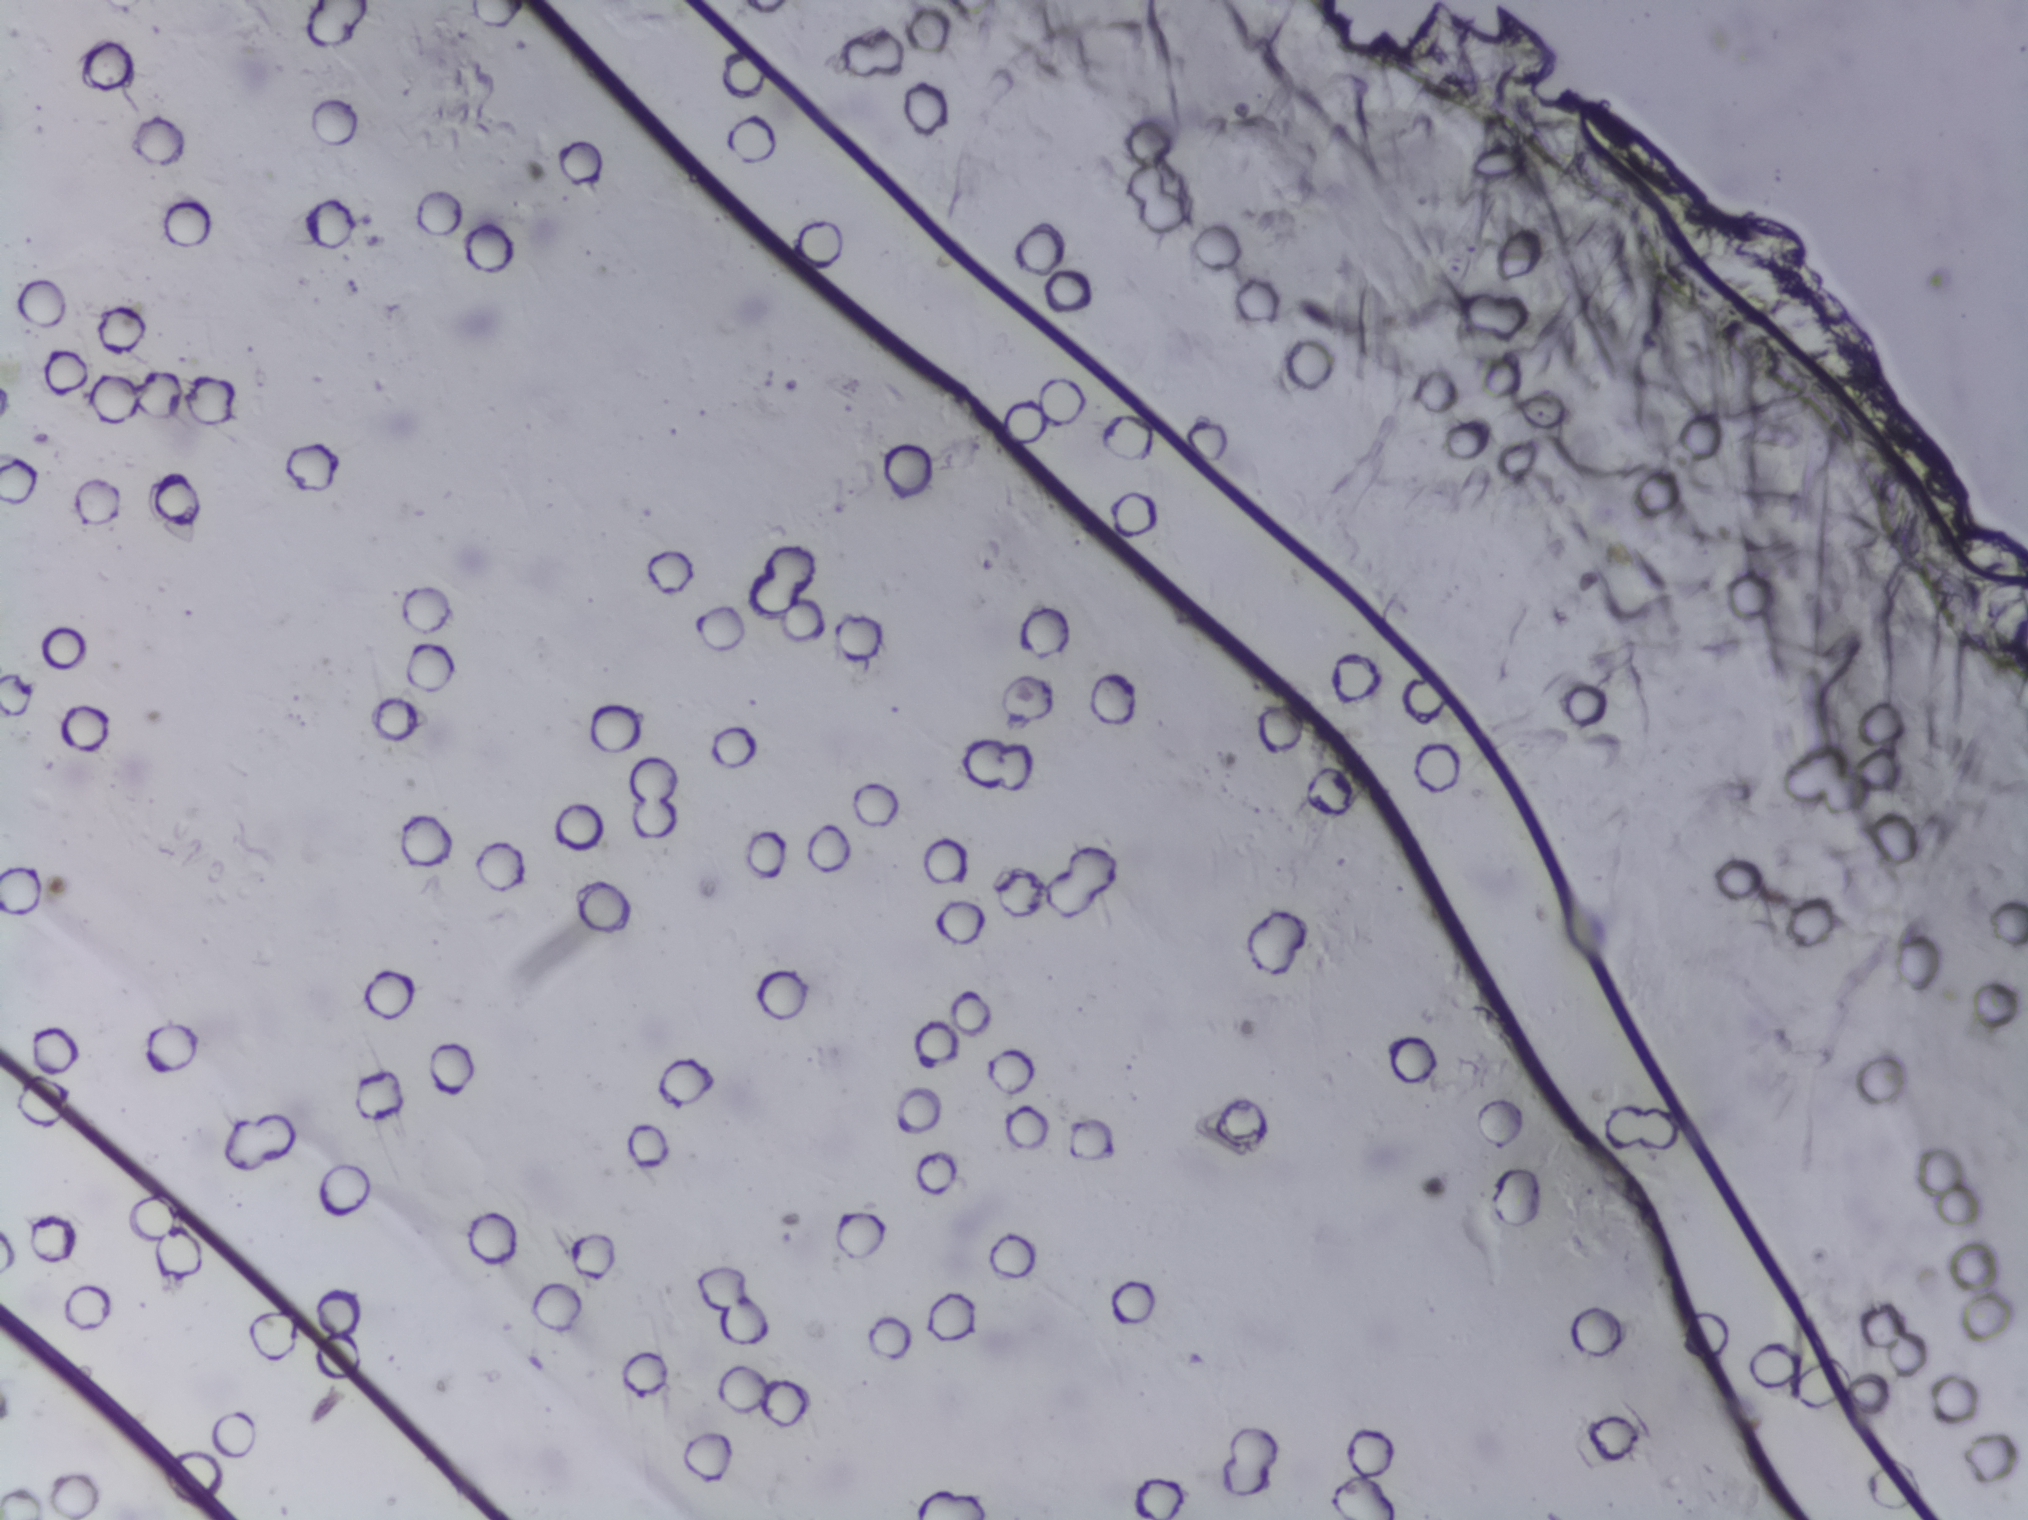
Photograph from an automated digital microscope: urine filter membrane, 4× objective.
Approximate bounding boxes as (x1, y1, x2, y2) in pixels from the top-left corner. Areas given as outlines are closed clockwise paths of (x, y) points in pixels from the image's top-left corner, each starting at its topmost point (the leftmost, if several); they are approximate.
Schistosoma eggs: none outlined.